Urine filter membrane photographed through a 4× microscope objective.
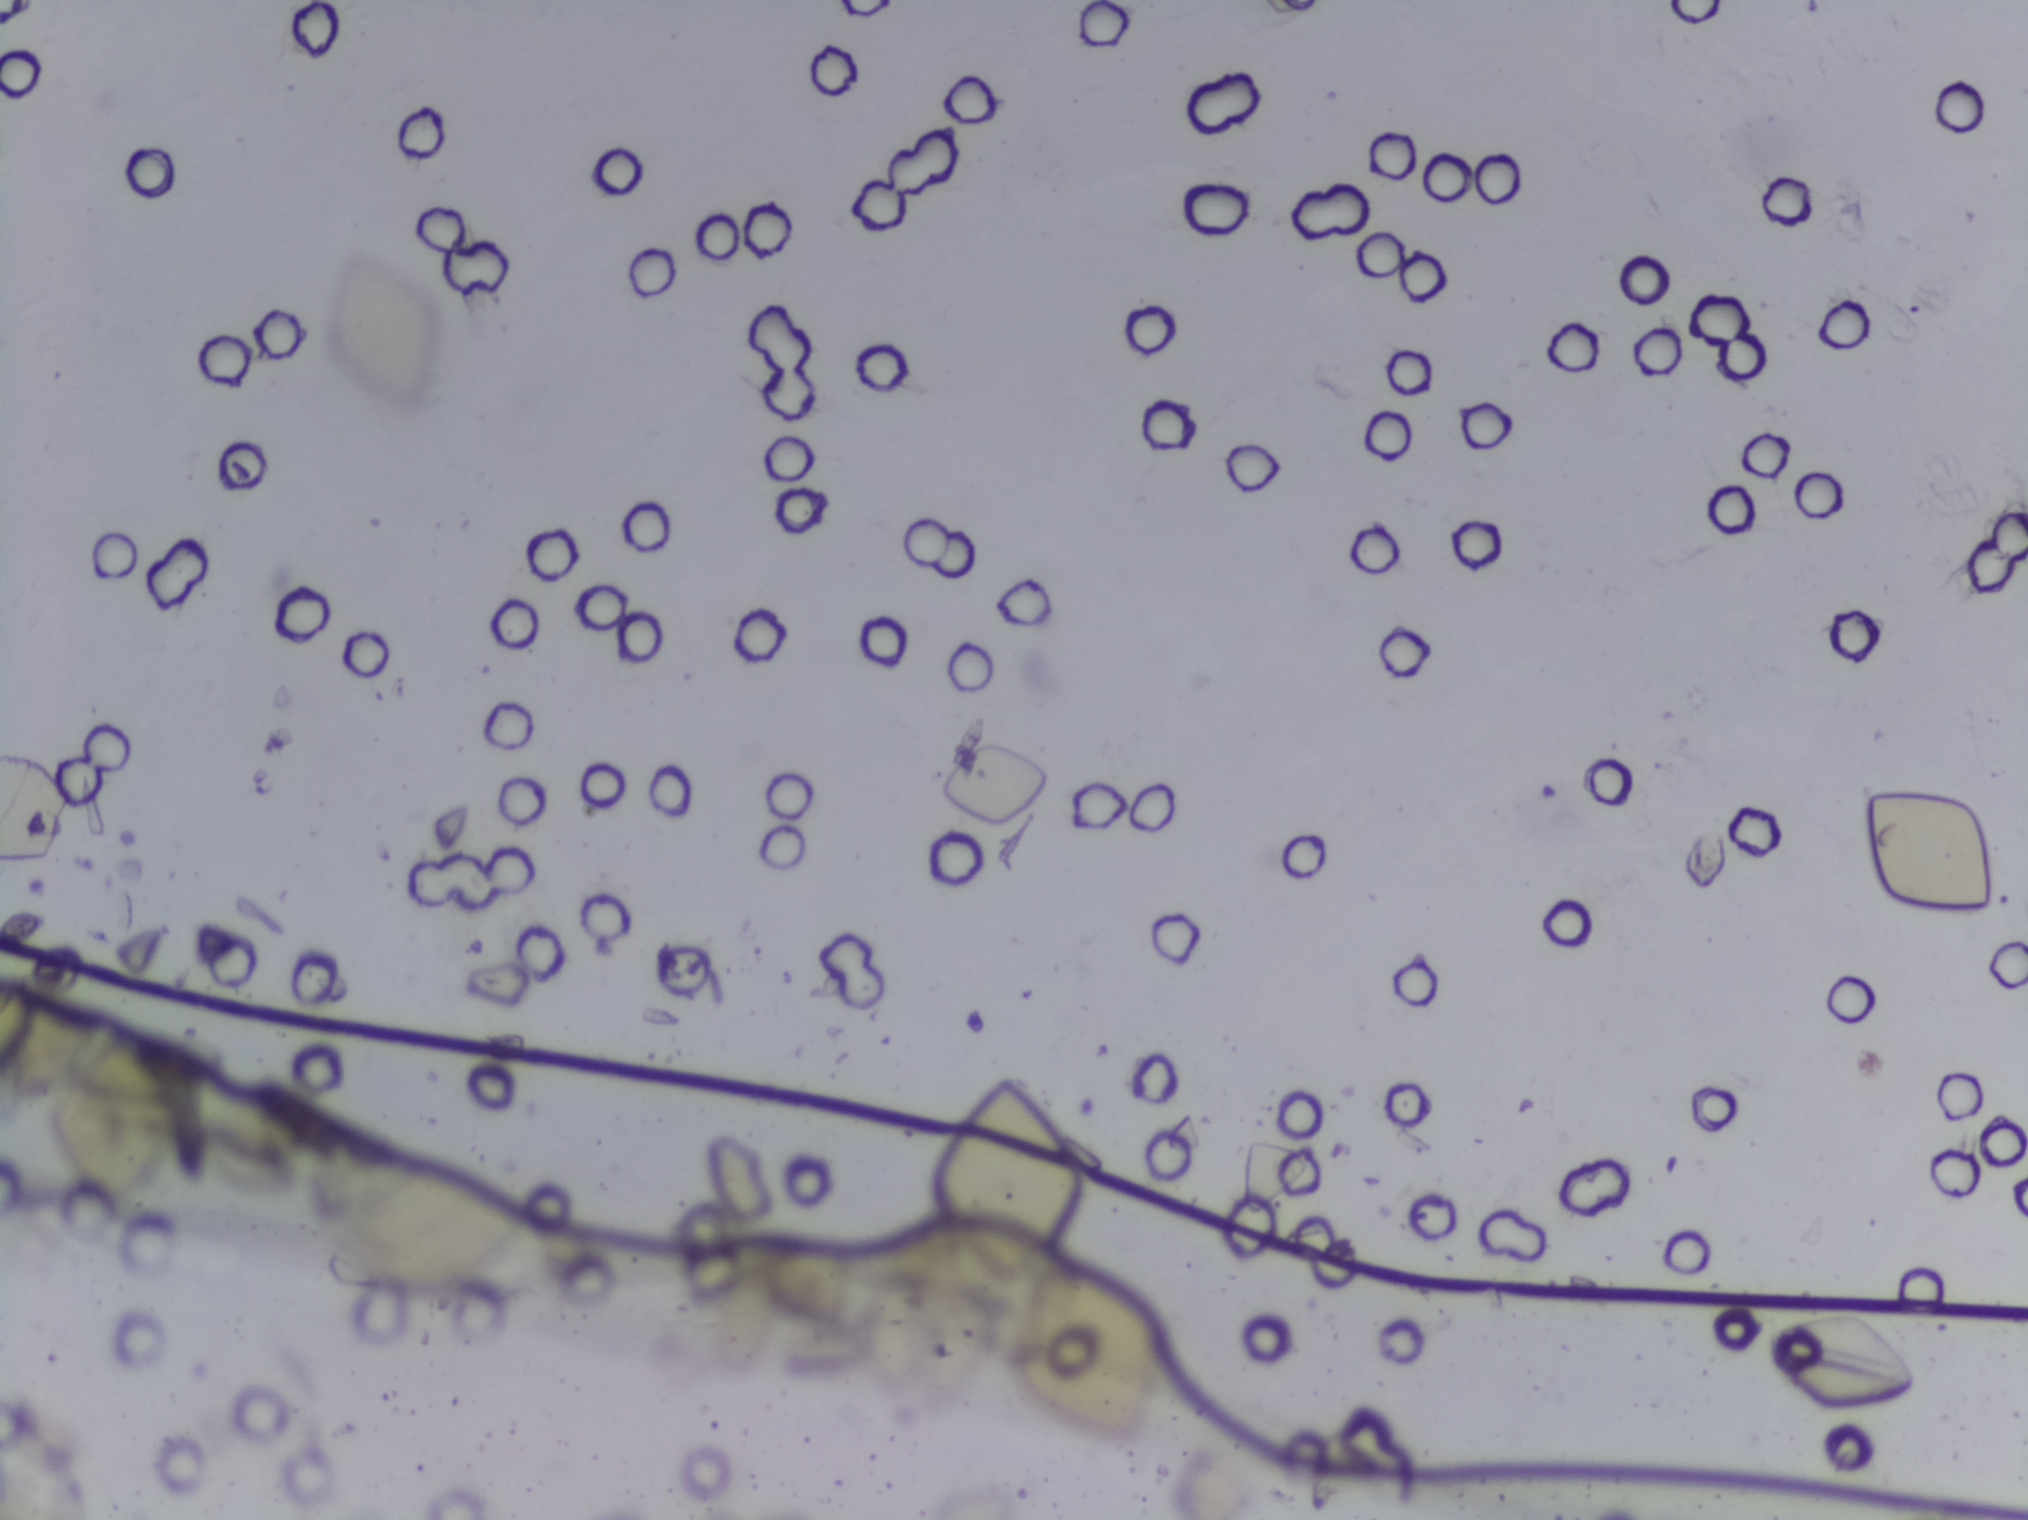
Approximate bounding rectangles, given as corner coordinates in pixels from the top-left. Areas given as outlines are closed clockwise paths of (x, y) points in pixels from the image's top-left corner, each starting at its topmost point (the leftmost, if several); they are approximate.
No Schistosoma egg is outlined in this image's expert annotation.